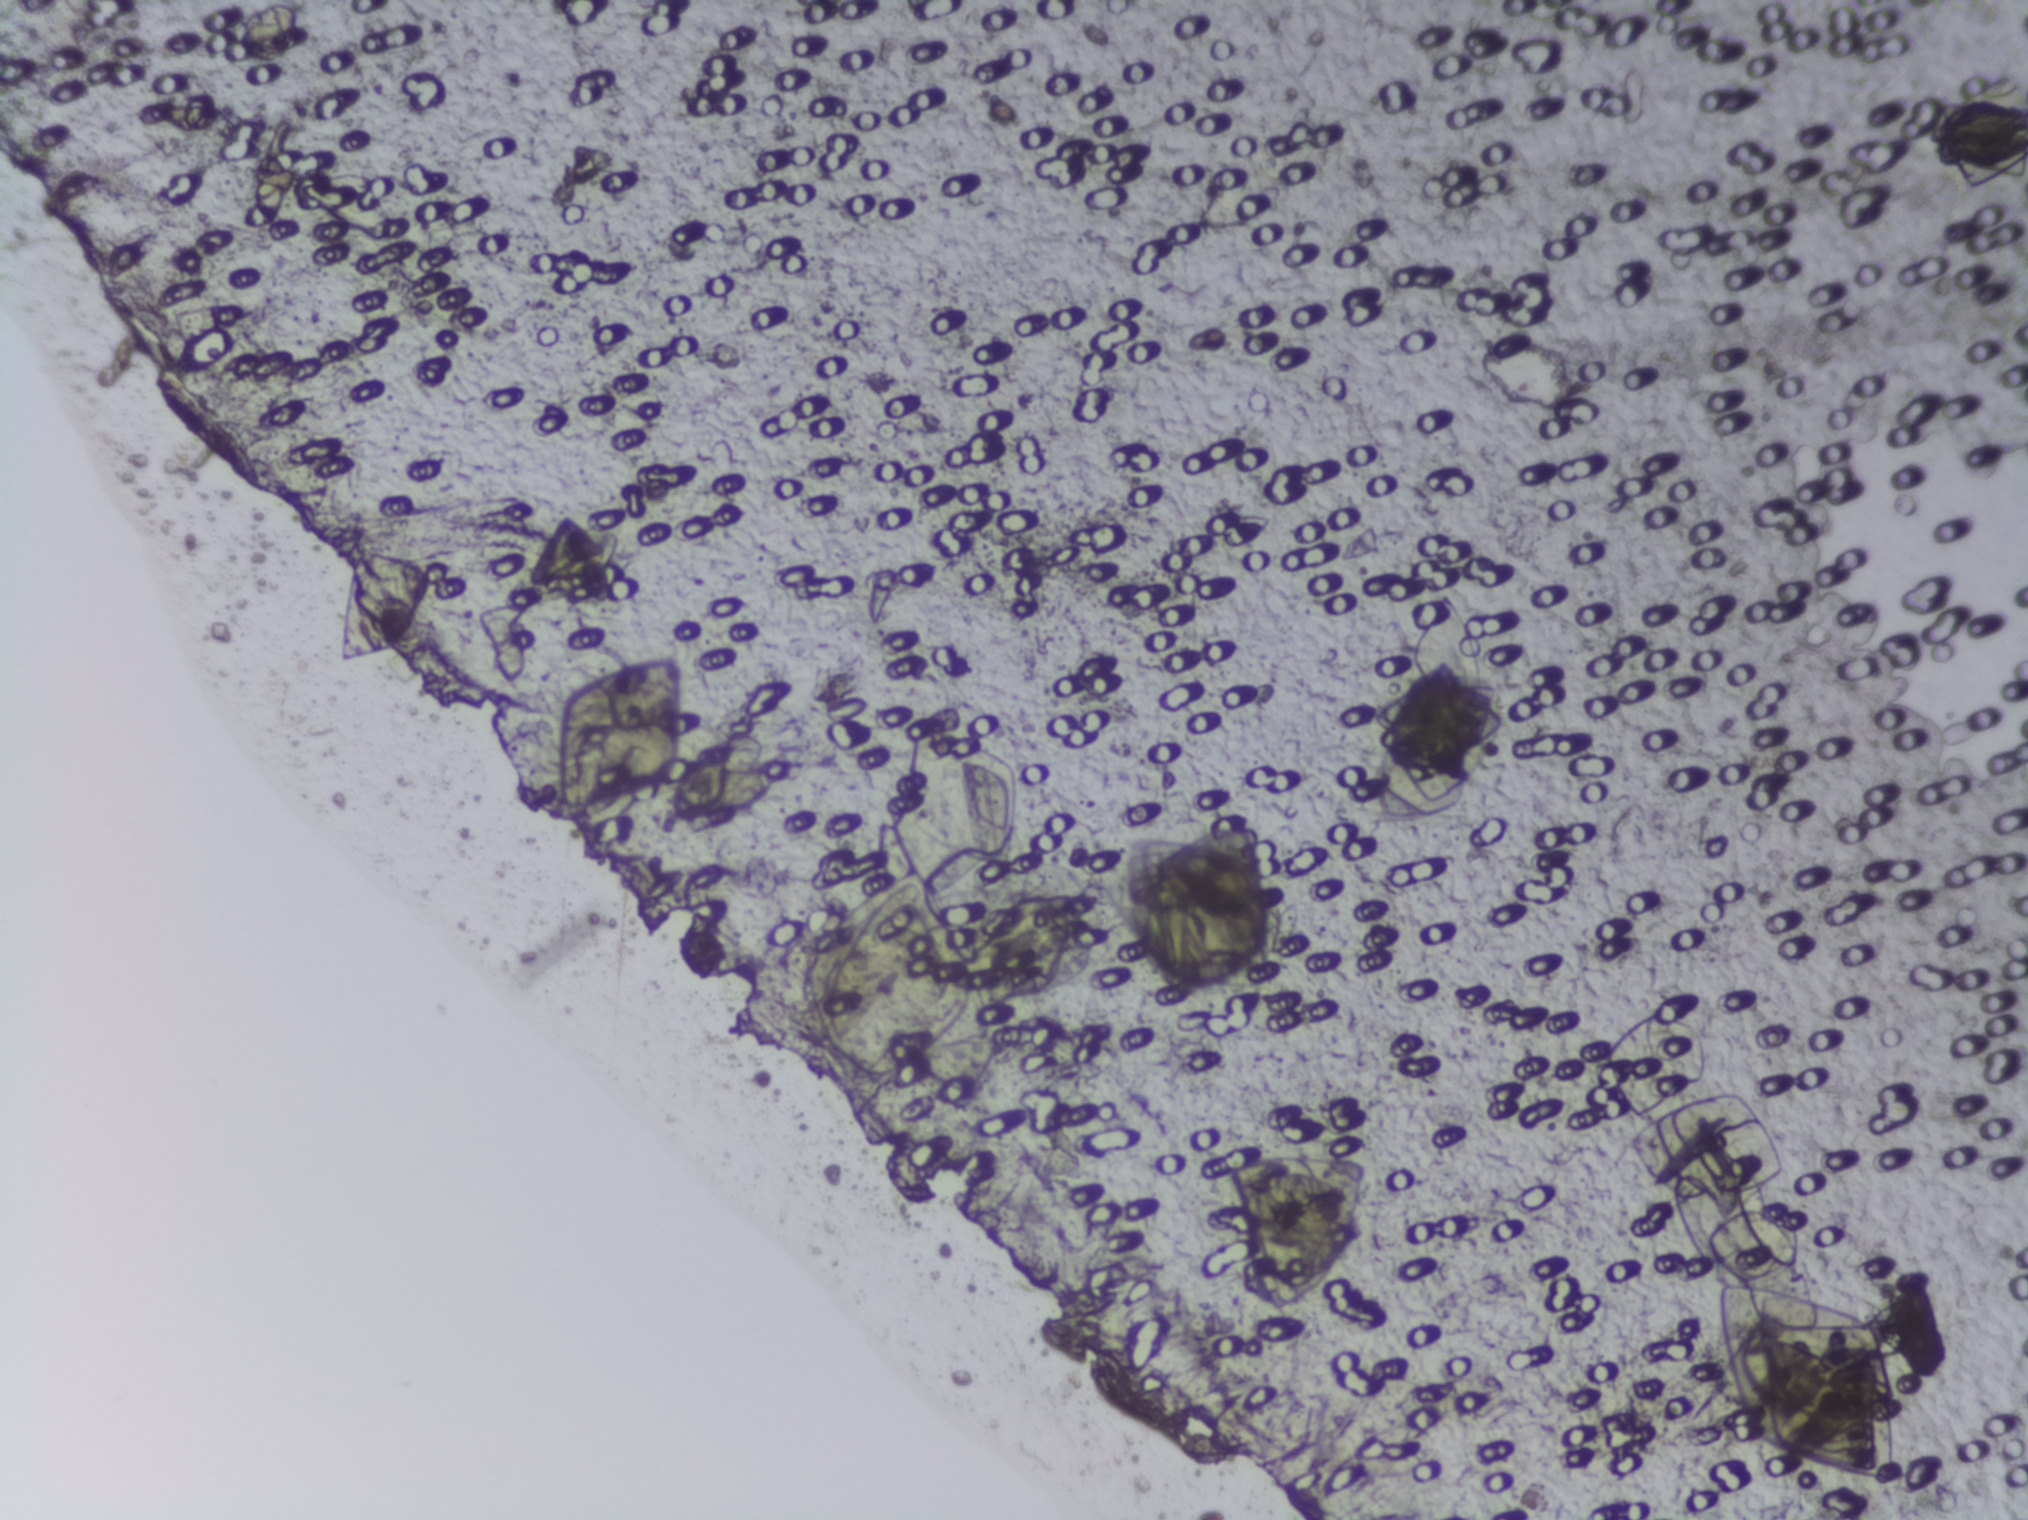
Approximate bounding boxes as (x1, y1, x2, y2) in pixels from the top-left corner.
The expert annotation marks no Schistosoma egg in this field of view.
Urine filtration membrane under a 4× objective, photographed by an automated digital microscope. The field of view is about 1.5 mm × 1.1 mm.